Photomicrograph of a urine filtration membrane, 4× objective.
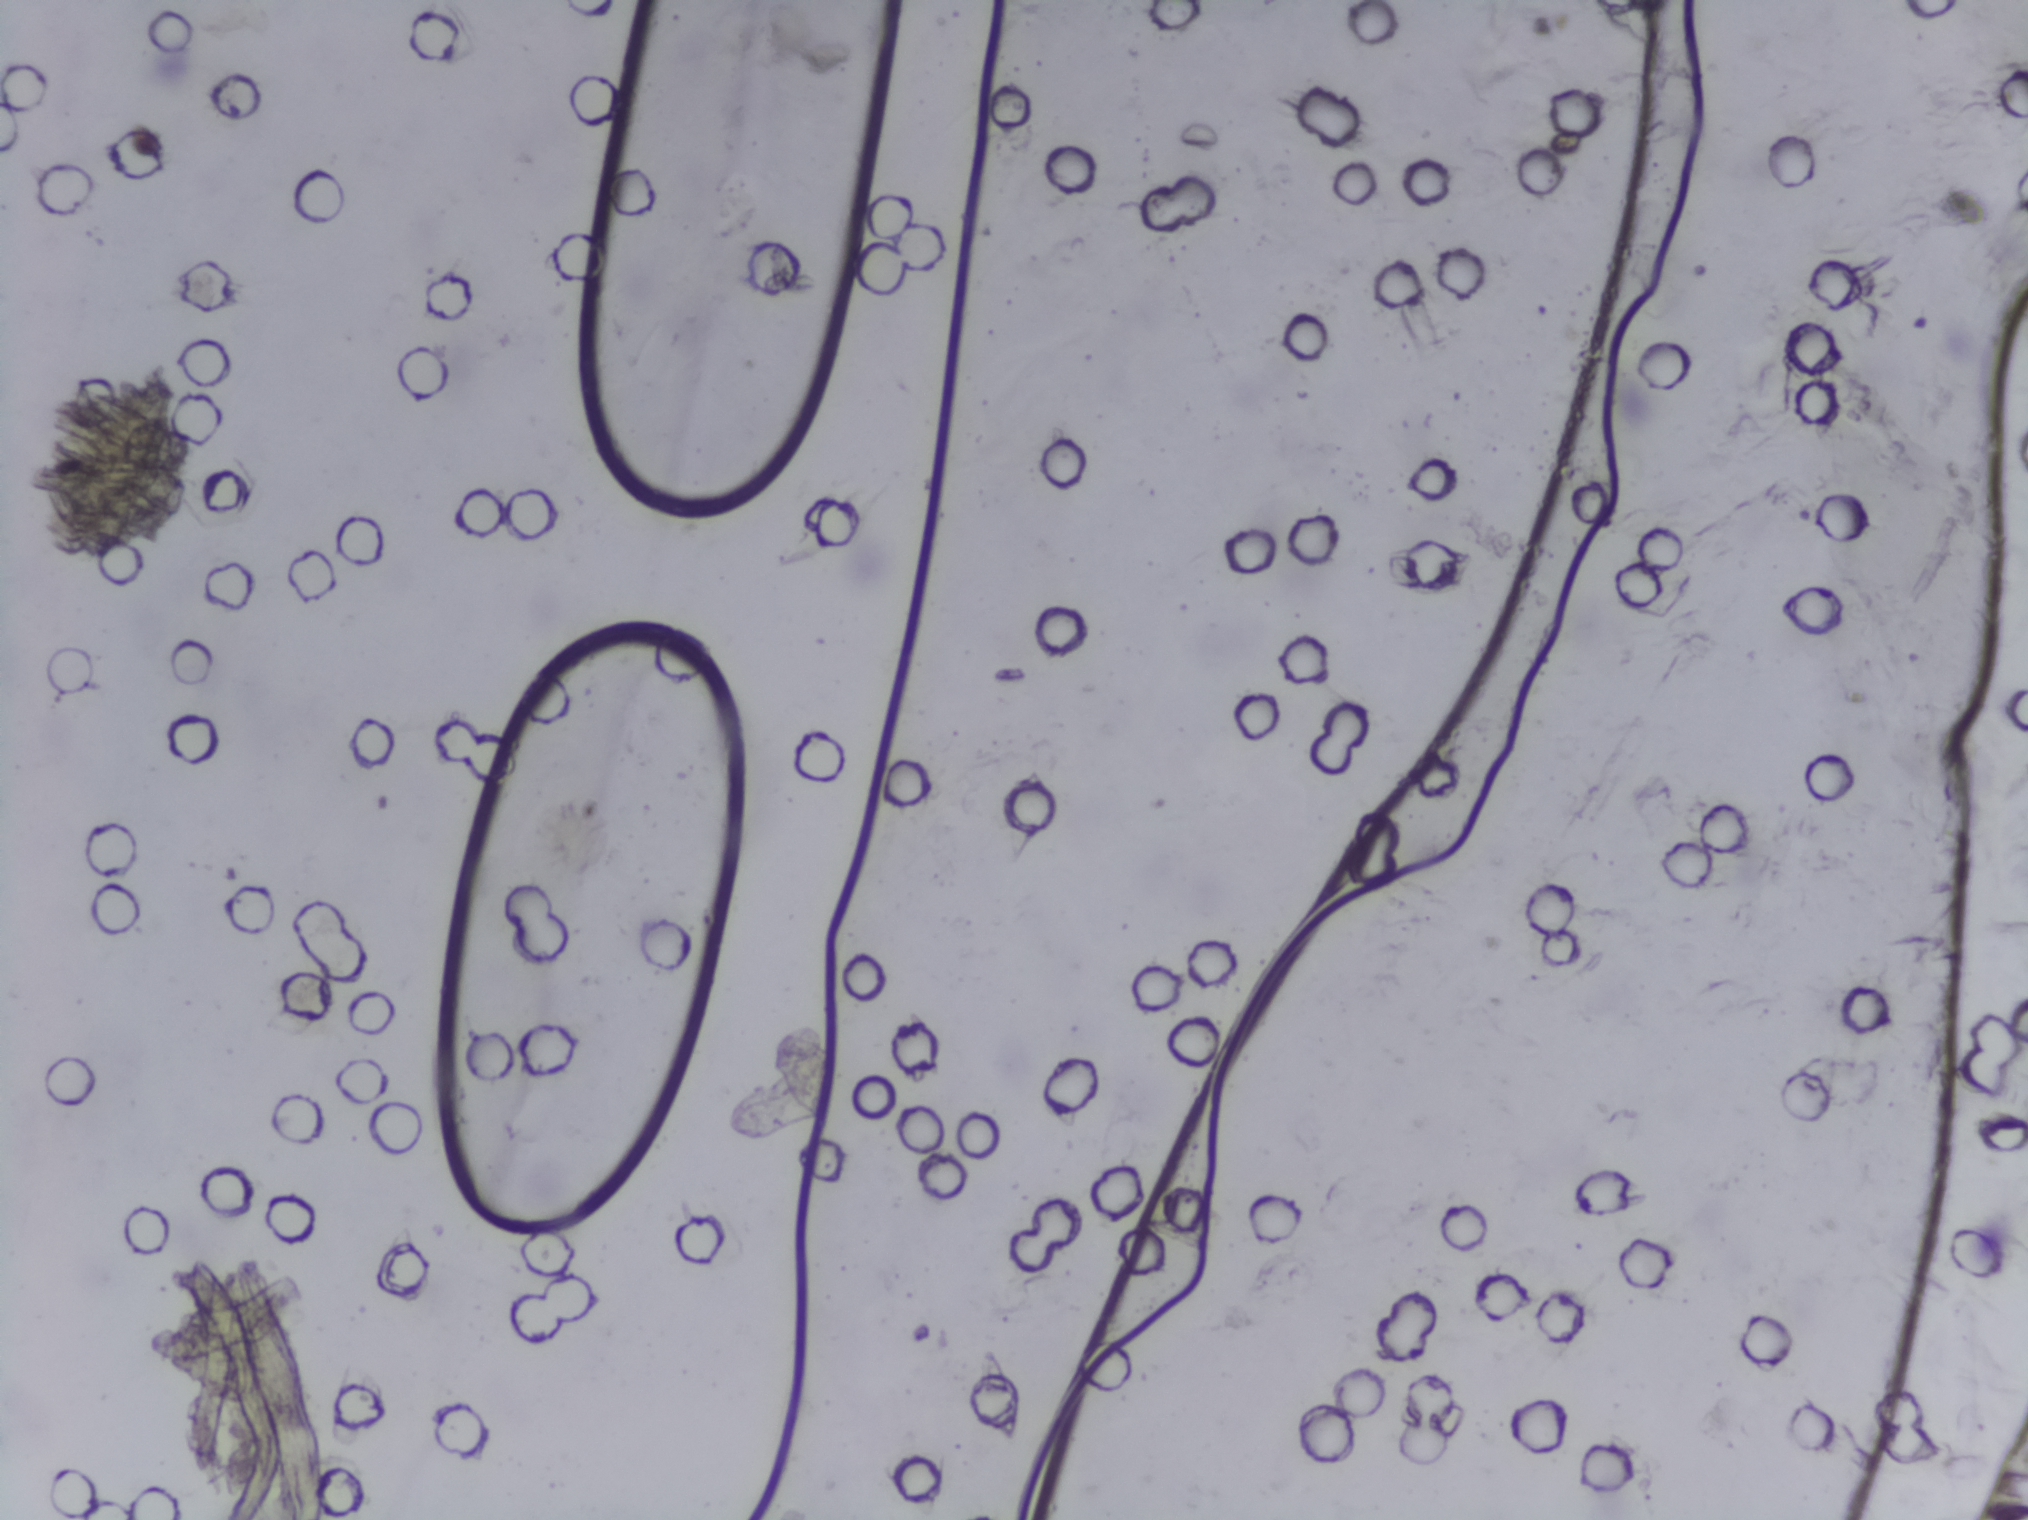
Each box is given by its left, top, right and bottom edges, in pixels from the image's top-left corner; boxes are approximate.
The expert annotation outlines no Schistosoma egg in this image.